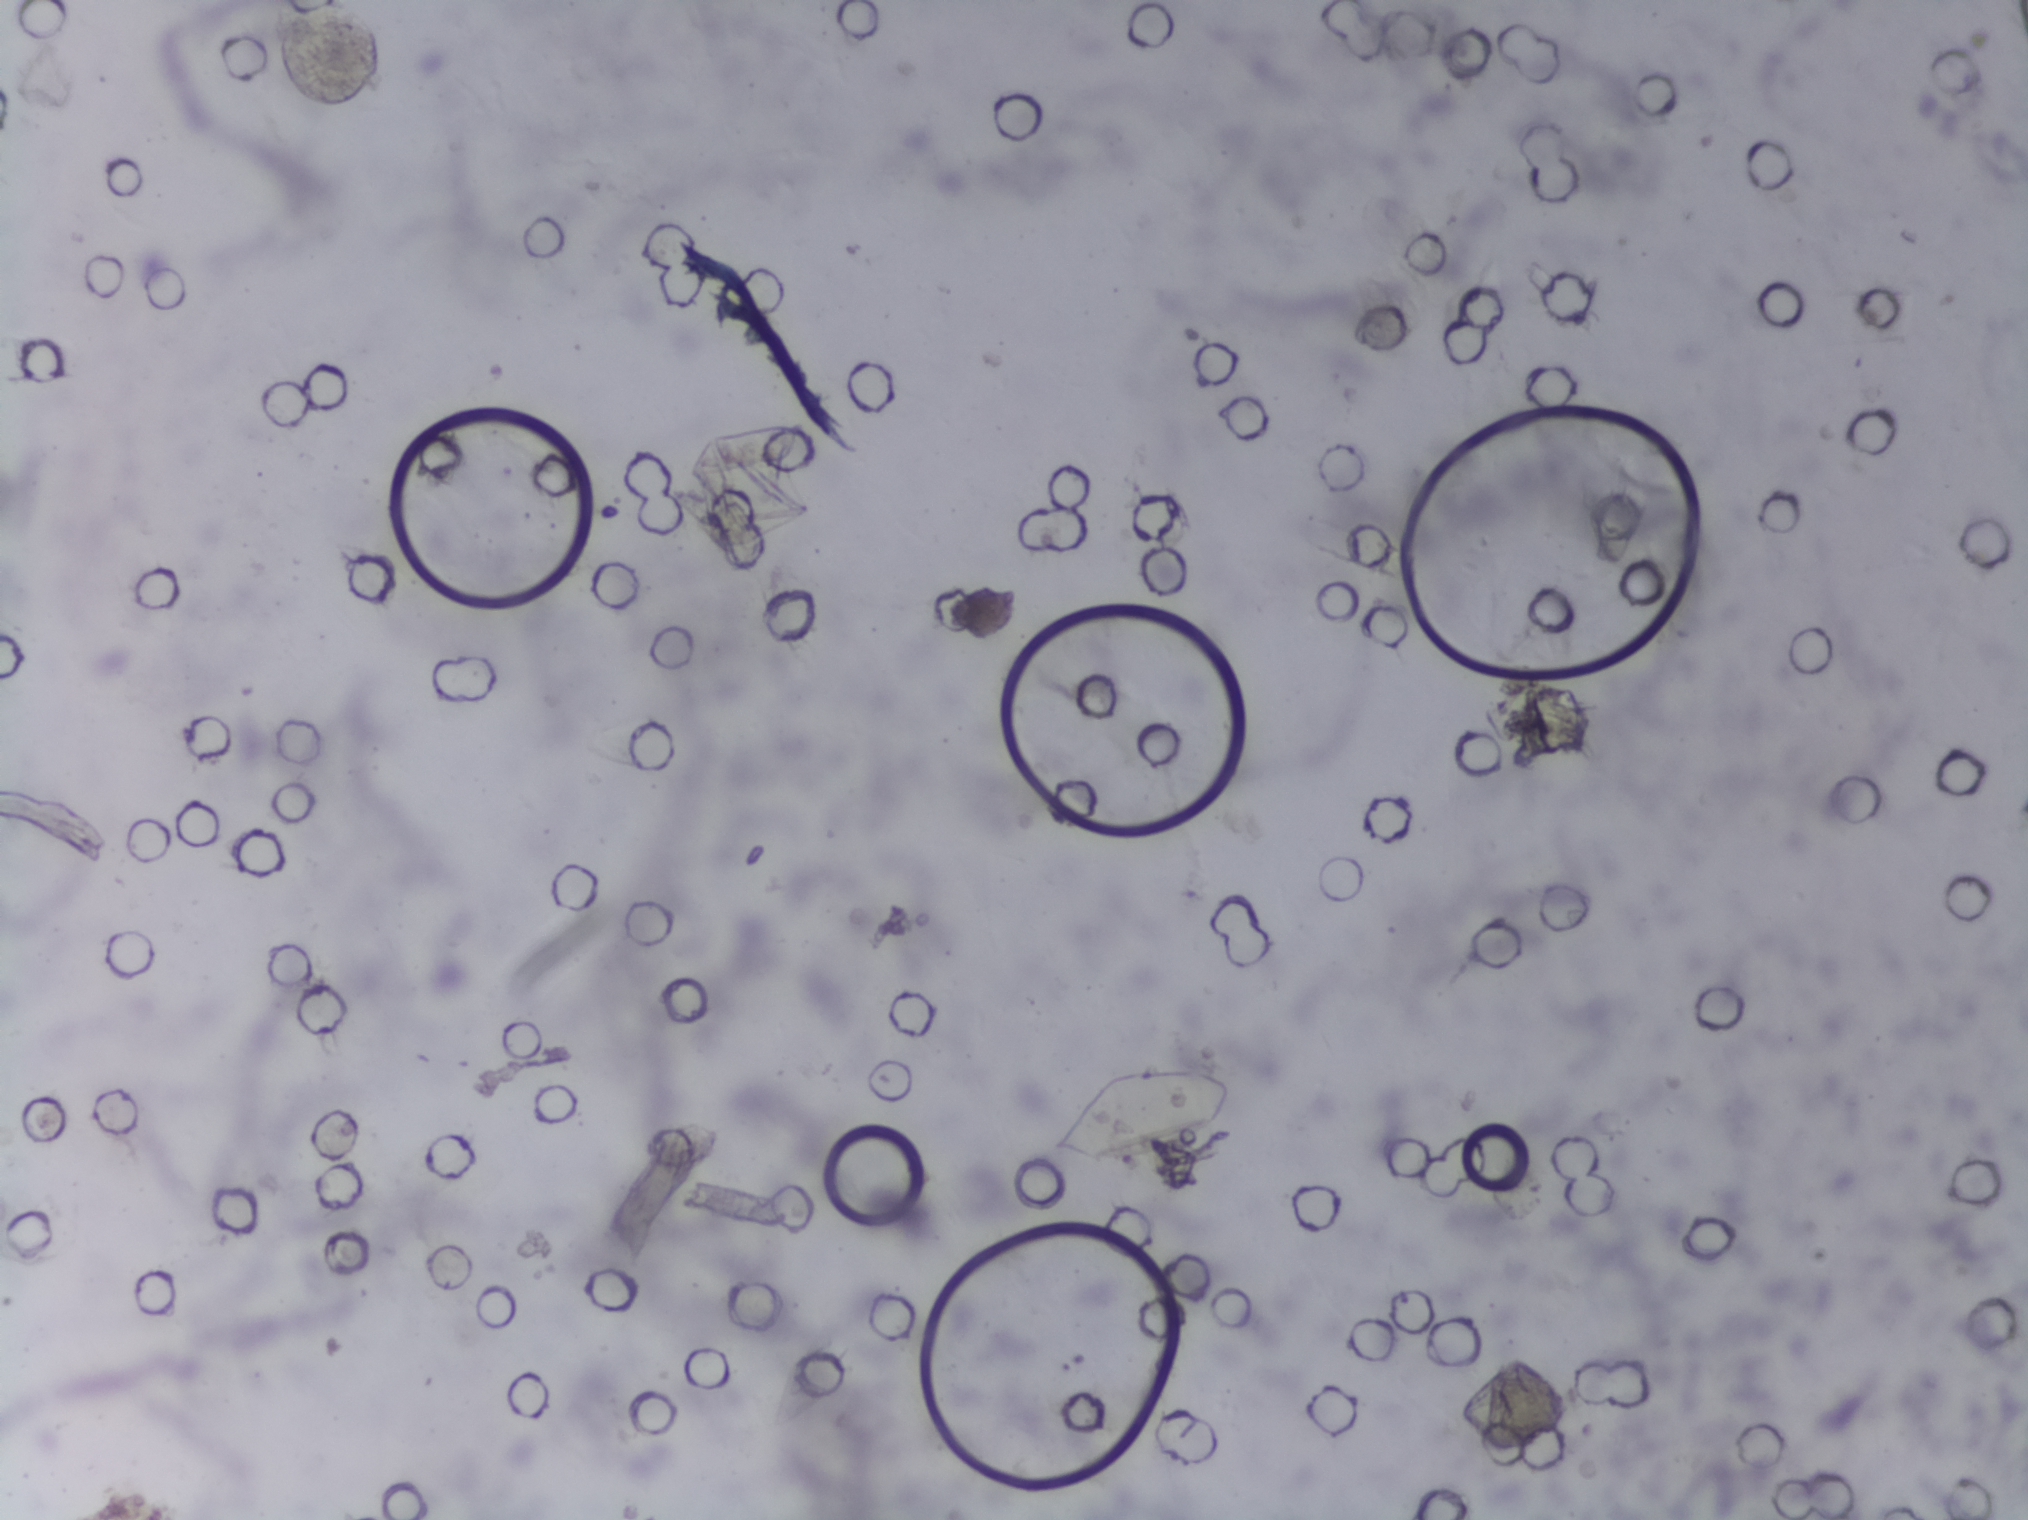
Urine filtration membrane under a 4× objective, photographed by an automated digital microscope.
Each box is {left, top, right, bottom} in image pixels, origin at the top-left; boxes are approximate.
The expert annotation outlines Schistosoma eggs at {1045, 1065, 1235, 1166}. A single outlined area may contain several eggs.